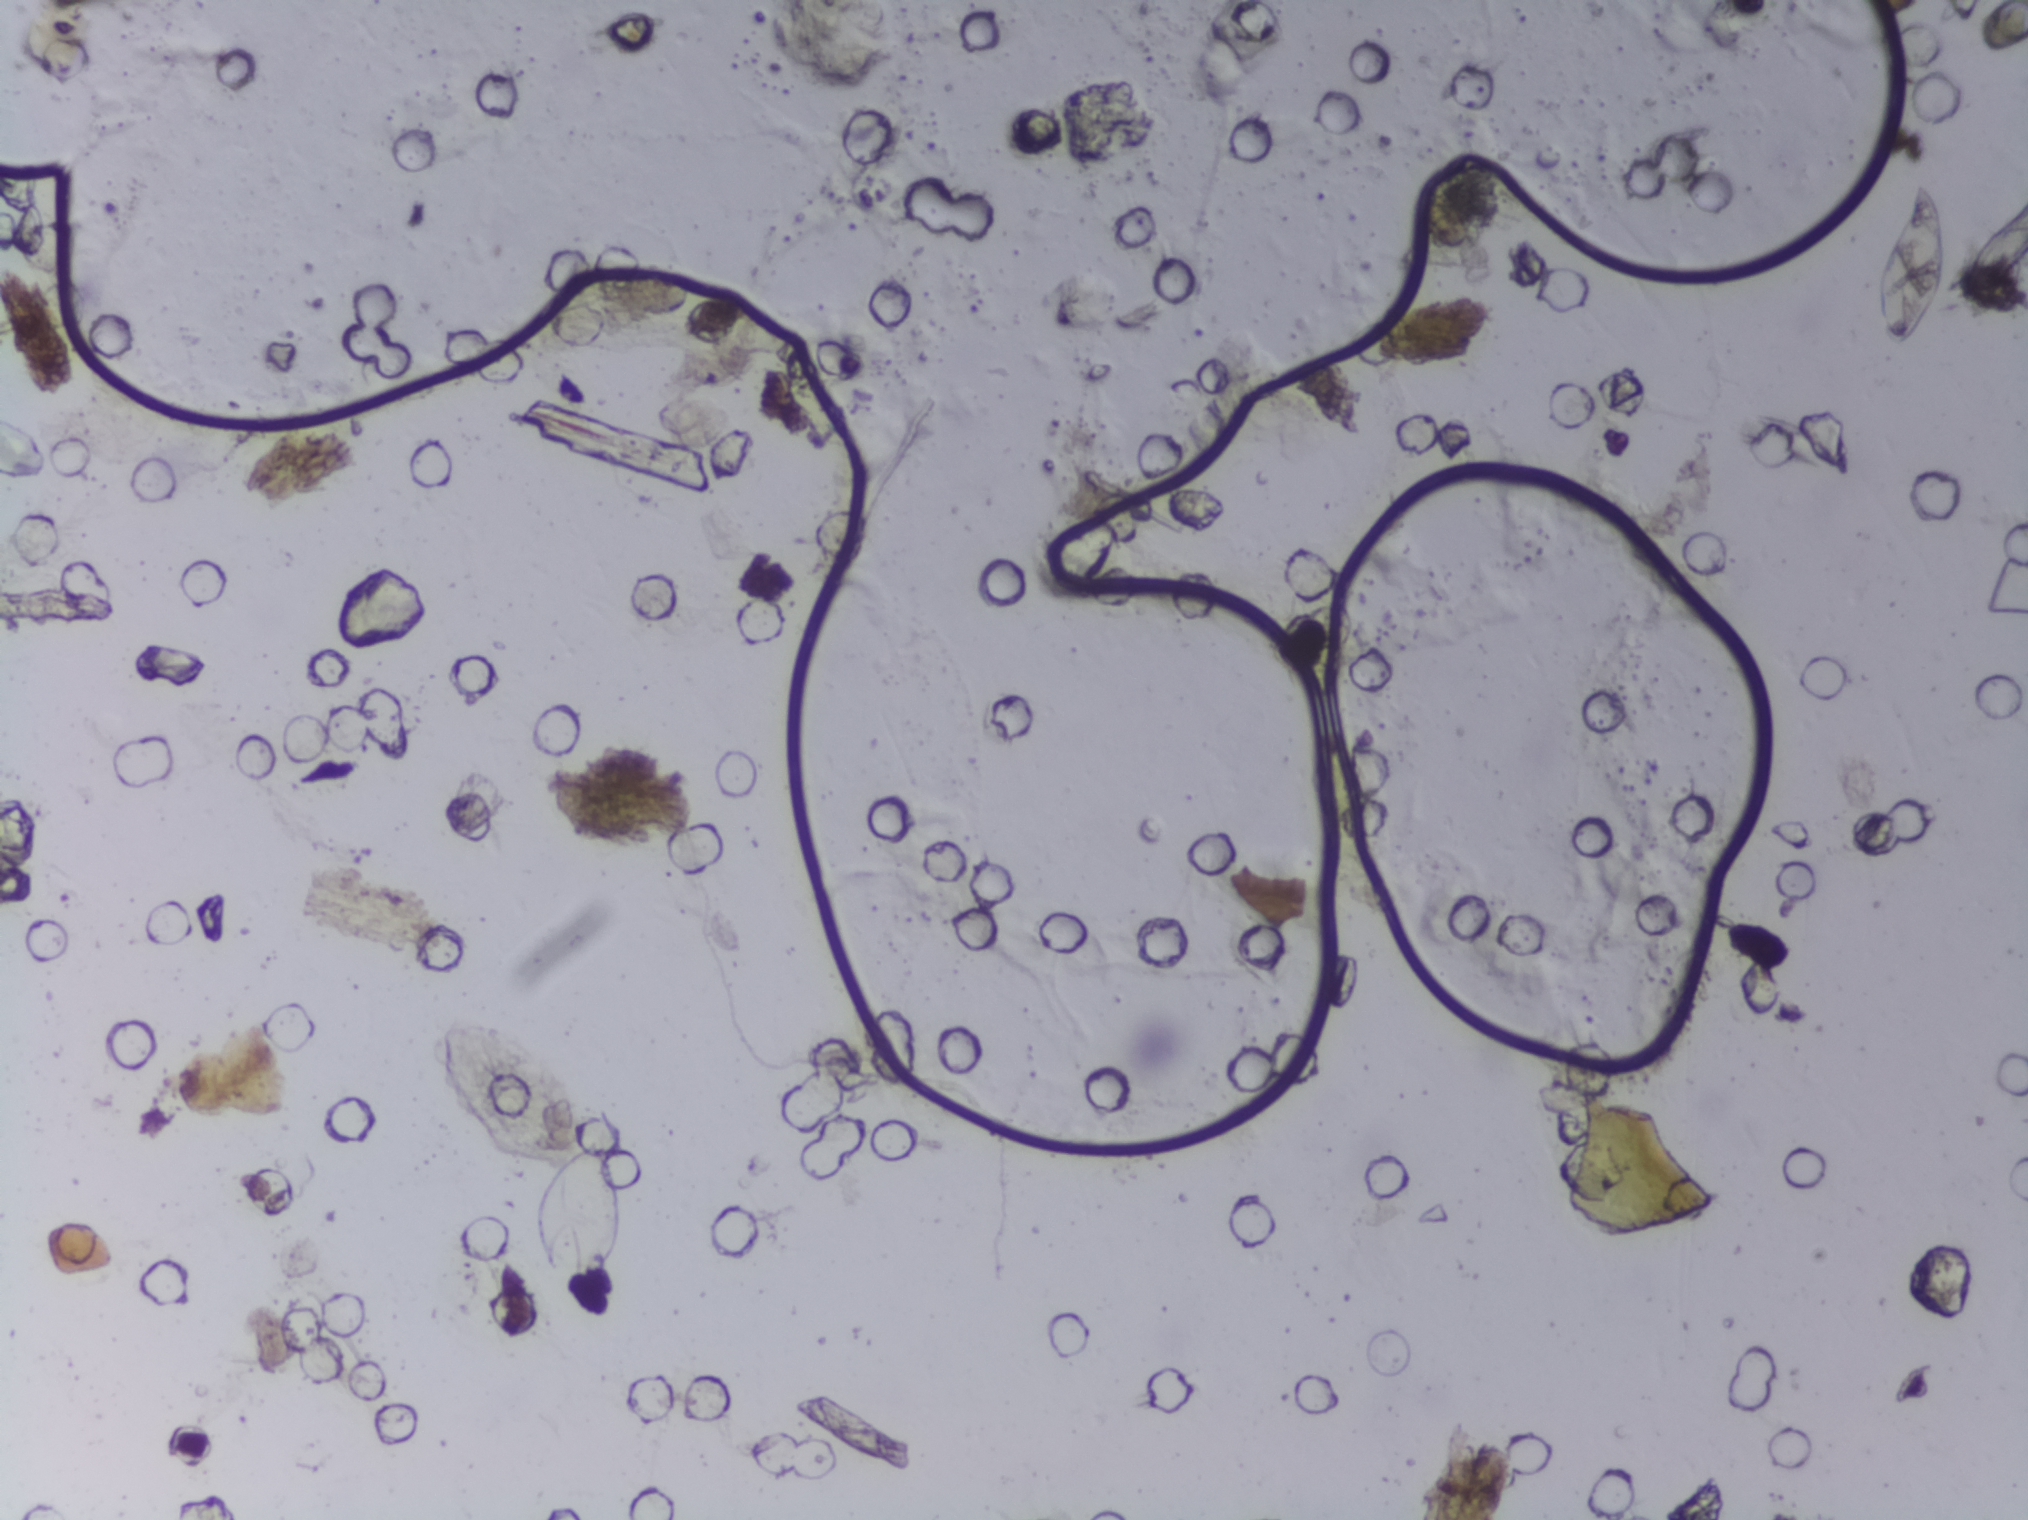
Urine filter membrane photographed through a 4× microscope objective. The field of view is about 1.5 mm × 1.1 mm.
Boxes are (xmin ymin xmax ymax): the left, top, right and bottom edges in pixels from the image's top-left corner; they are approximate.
Areas outlined as Schistosoma eggs: (xmin=527 ymin=1128 xmax=624 ymax=1282); (xmin=1868 ymin=181 xmax=1942 ymax=346). Eggs that touch can end up inside the same outlined area.